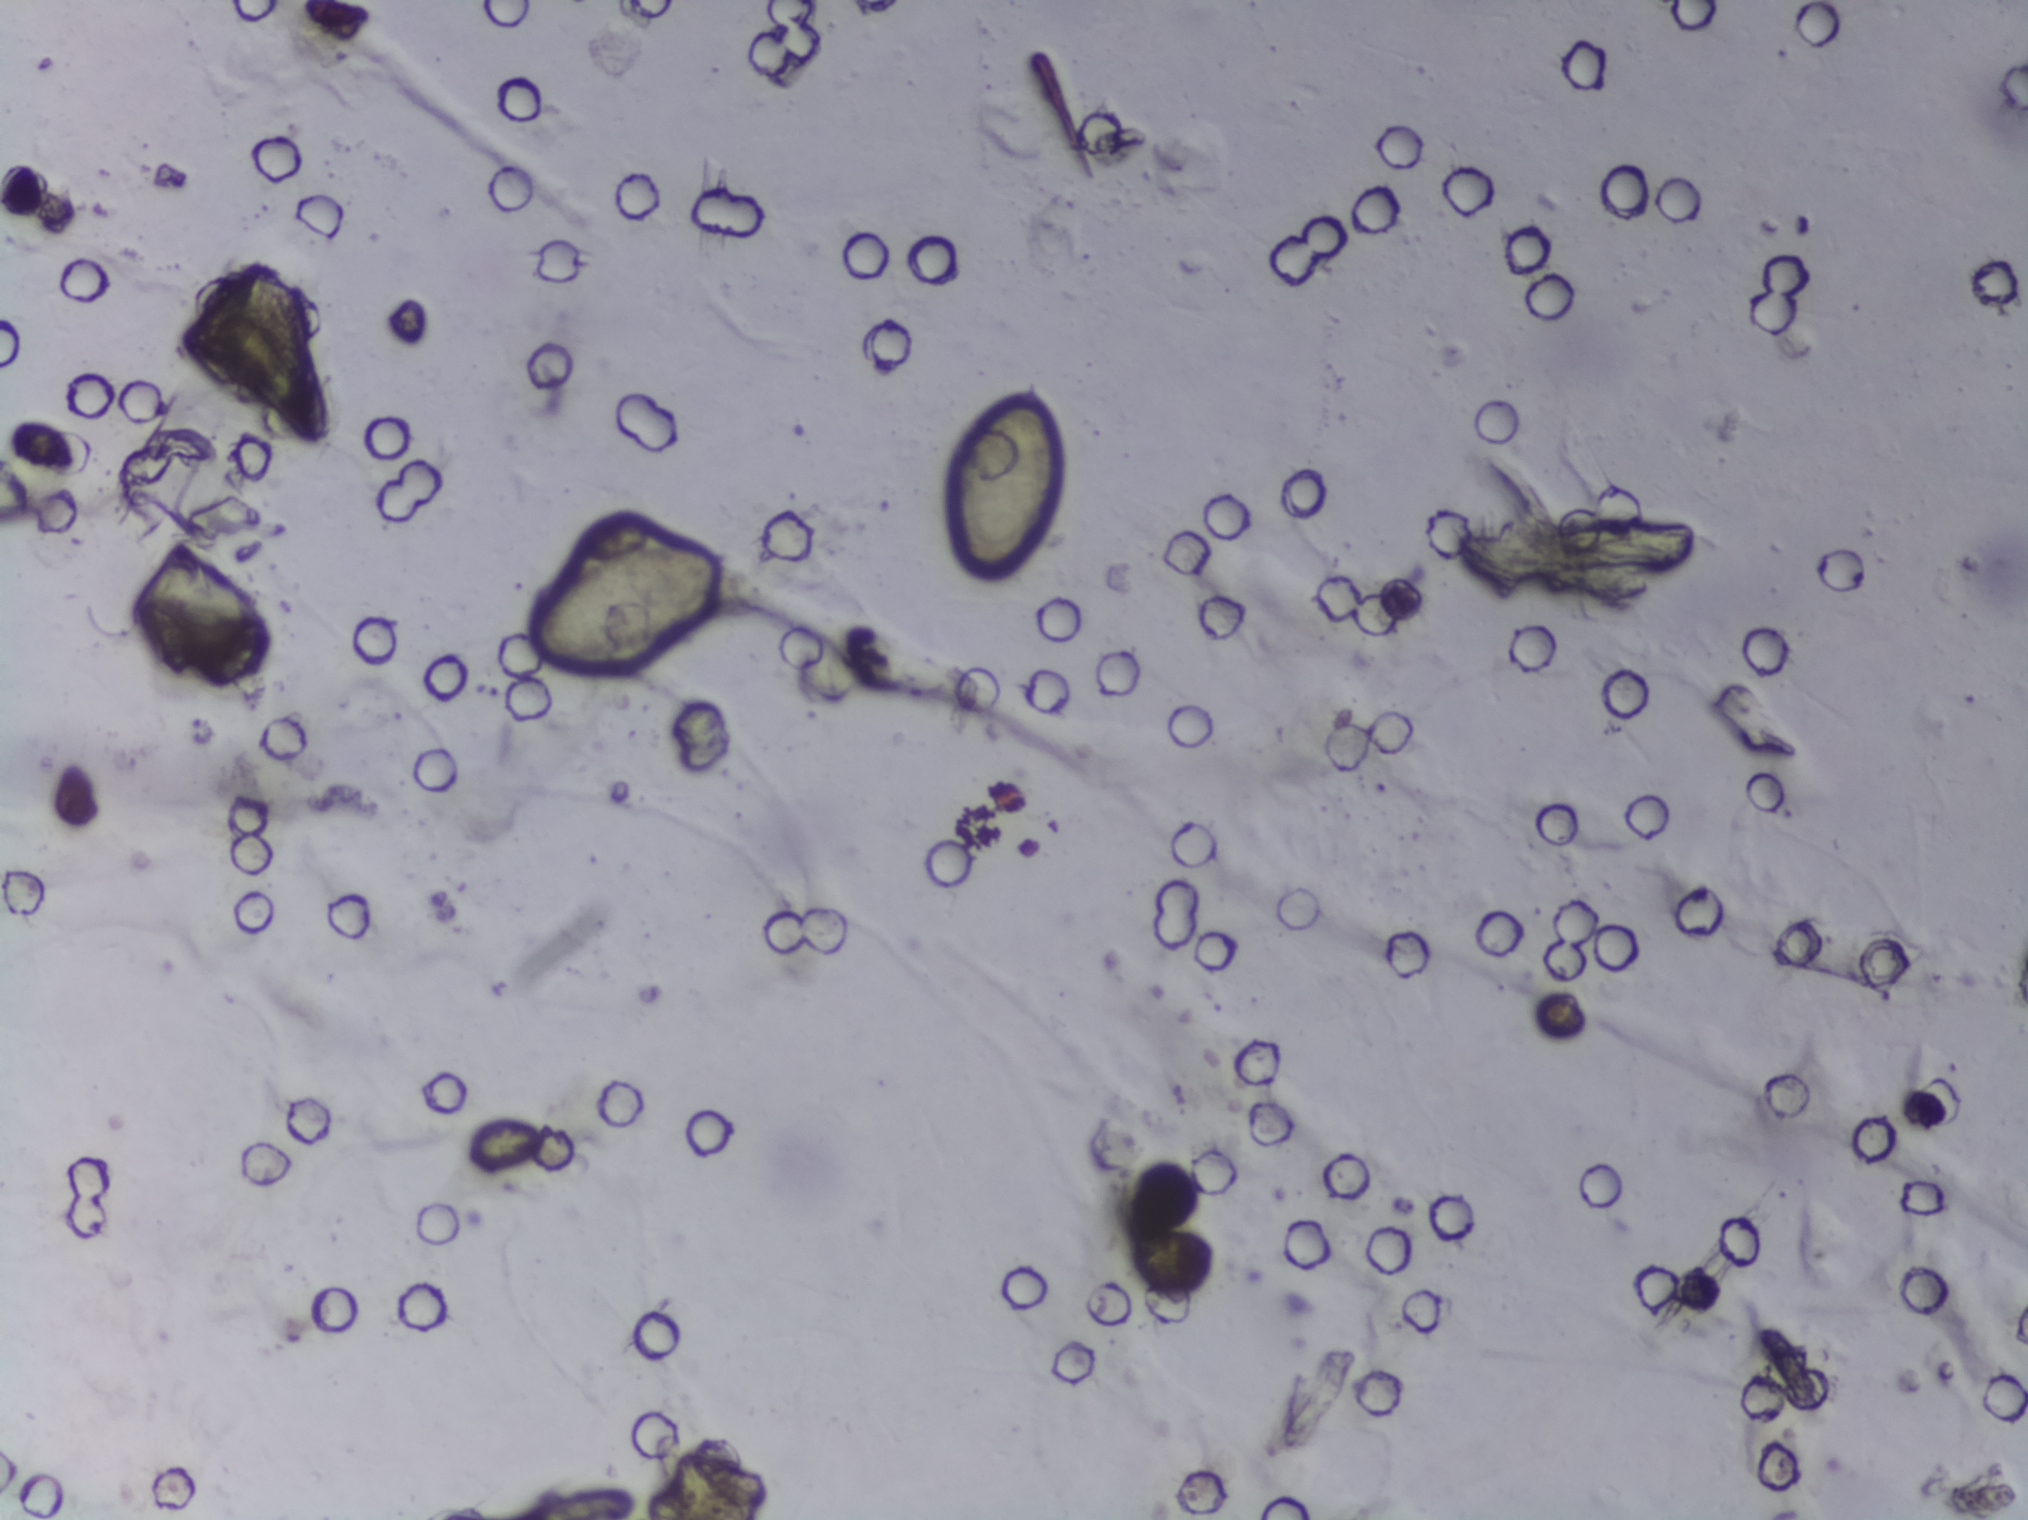
Urine filtration membrane under a 4× objective, photographed by an automated digital microscope.
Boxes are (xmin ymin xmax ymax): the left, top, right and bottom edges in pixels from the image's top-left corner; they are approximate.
Areas outlined as Schistosoma eggs: (xmin=518 ymin=539 xmax=731 ymax=673); (xmin=949 ymin=376 xmax=1056 ymax=580). A single outlined area may contain several eggs.